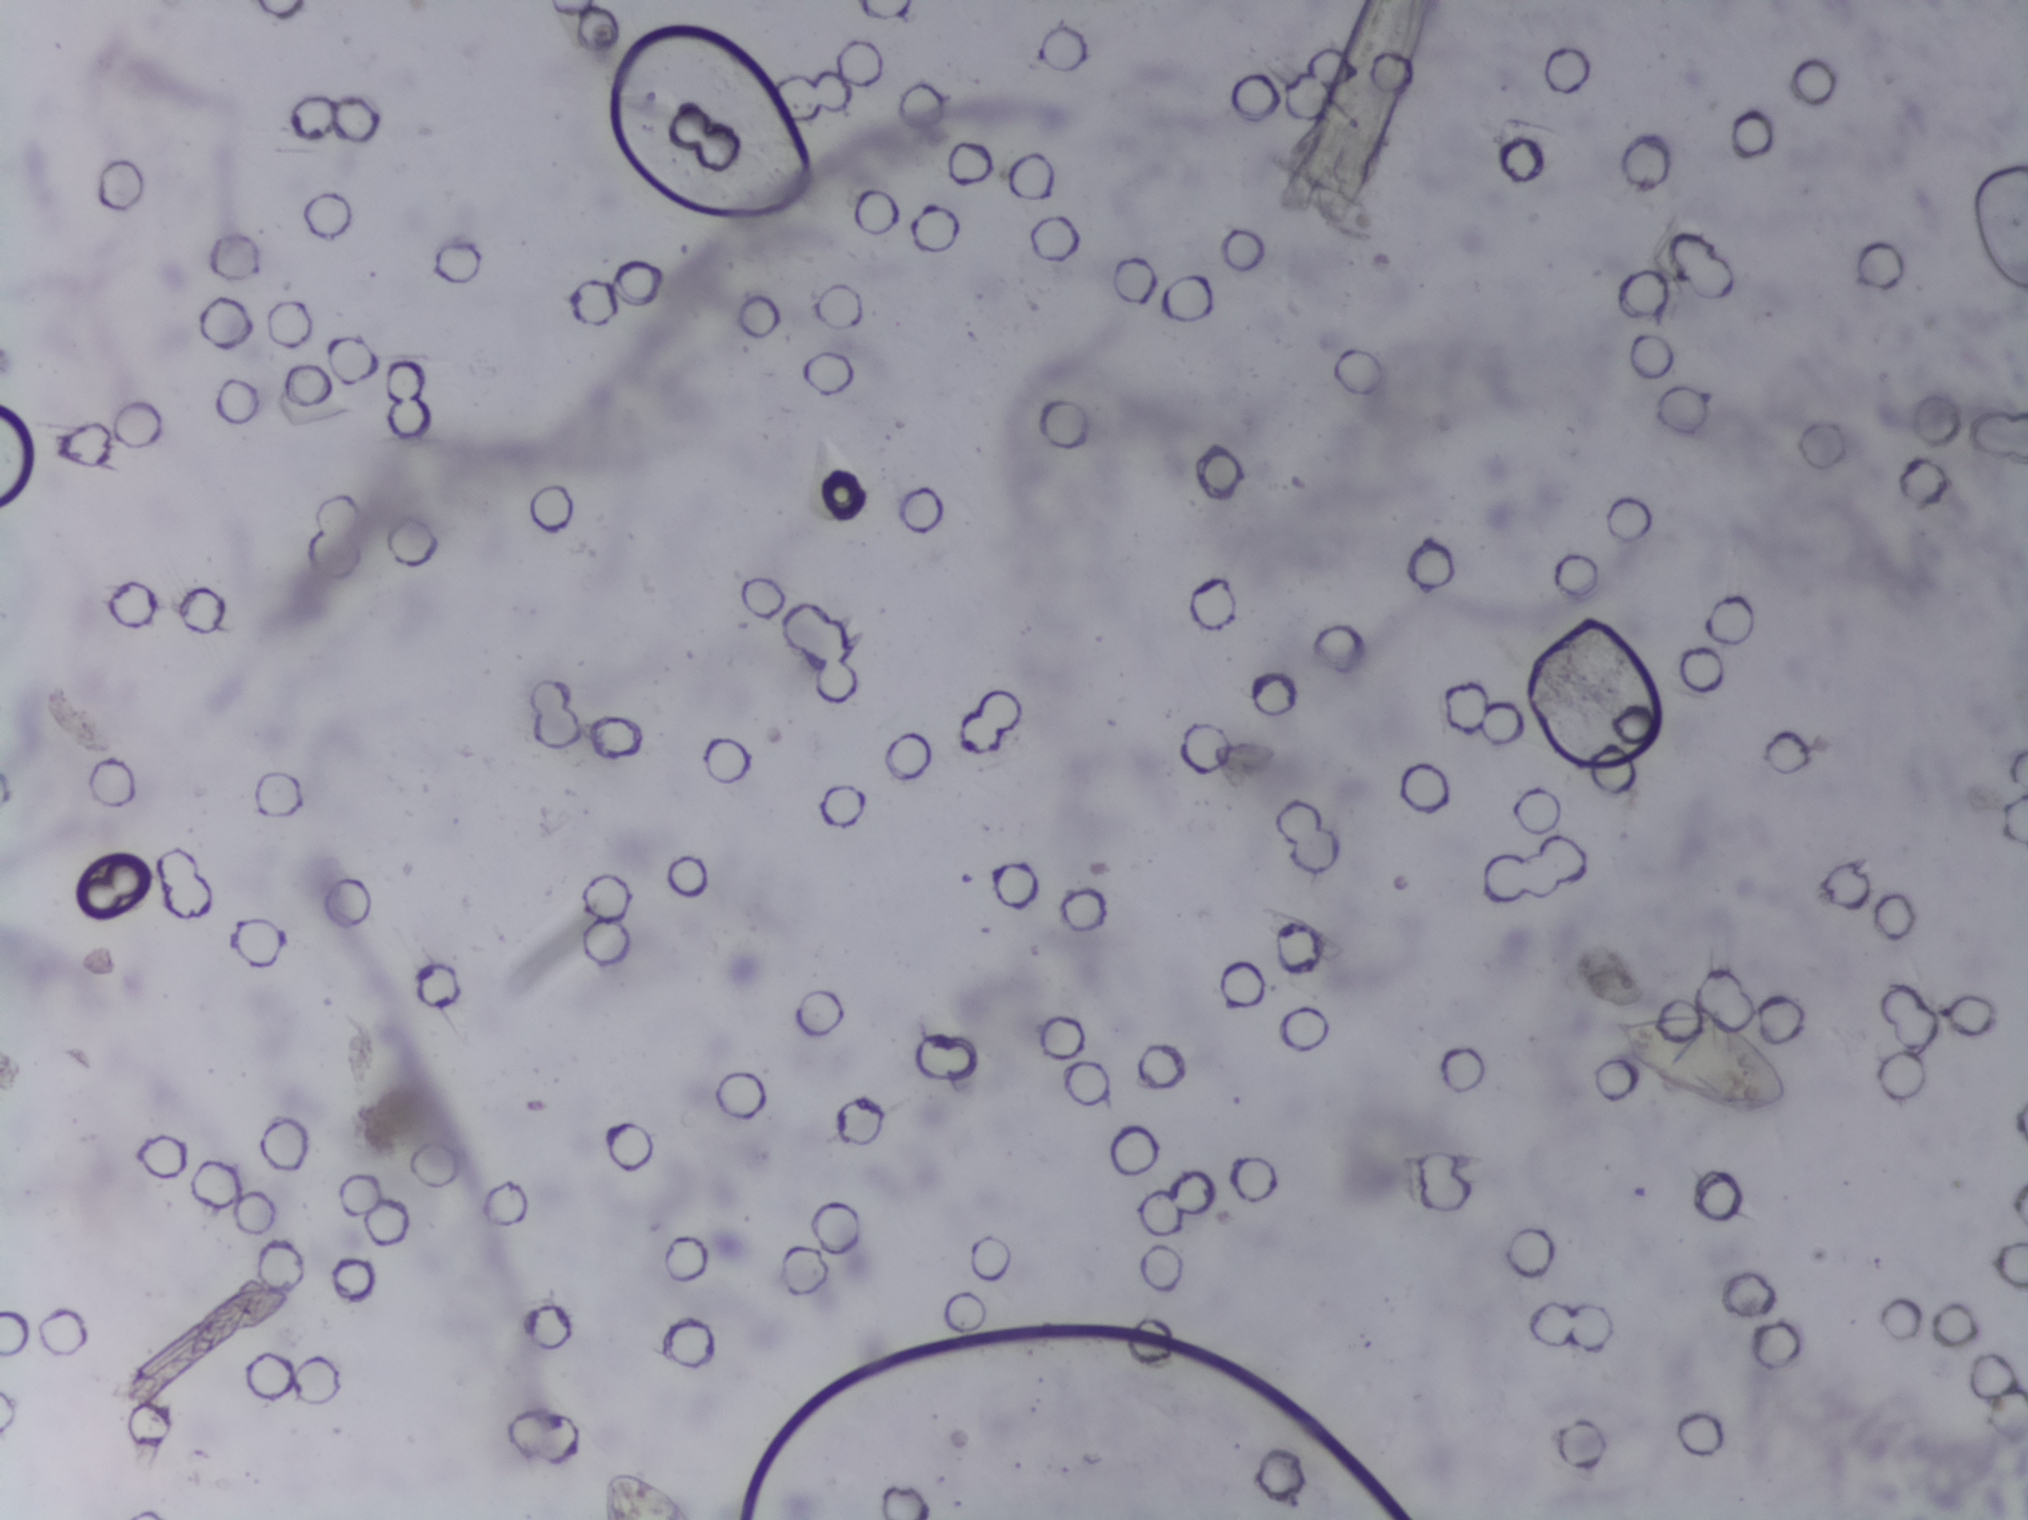
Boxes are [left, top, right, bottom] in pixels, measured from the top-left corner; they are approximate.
Findings: one area outlined as Schistosoma eggs. Location: [1611, 1007, 1786, 1115]. The marked pixels themselves, not the box around them, cover about 0.4% of the image. An outlined area can hold more than one egg.
Photomicrograph of a urine filtration membrane, 4× objective.